Urine filtration membrane under a 4× objective, photographed by an automated digital microscope.
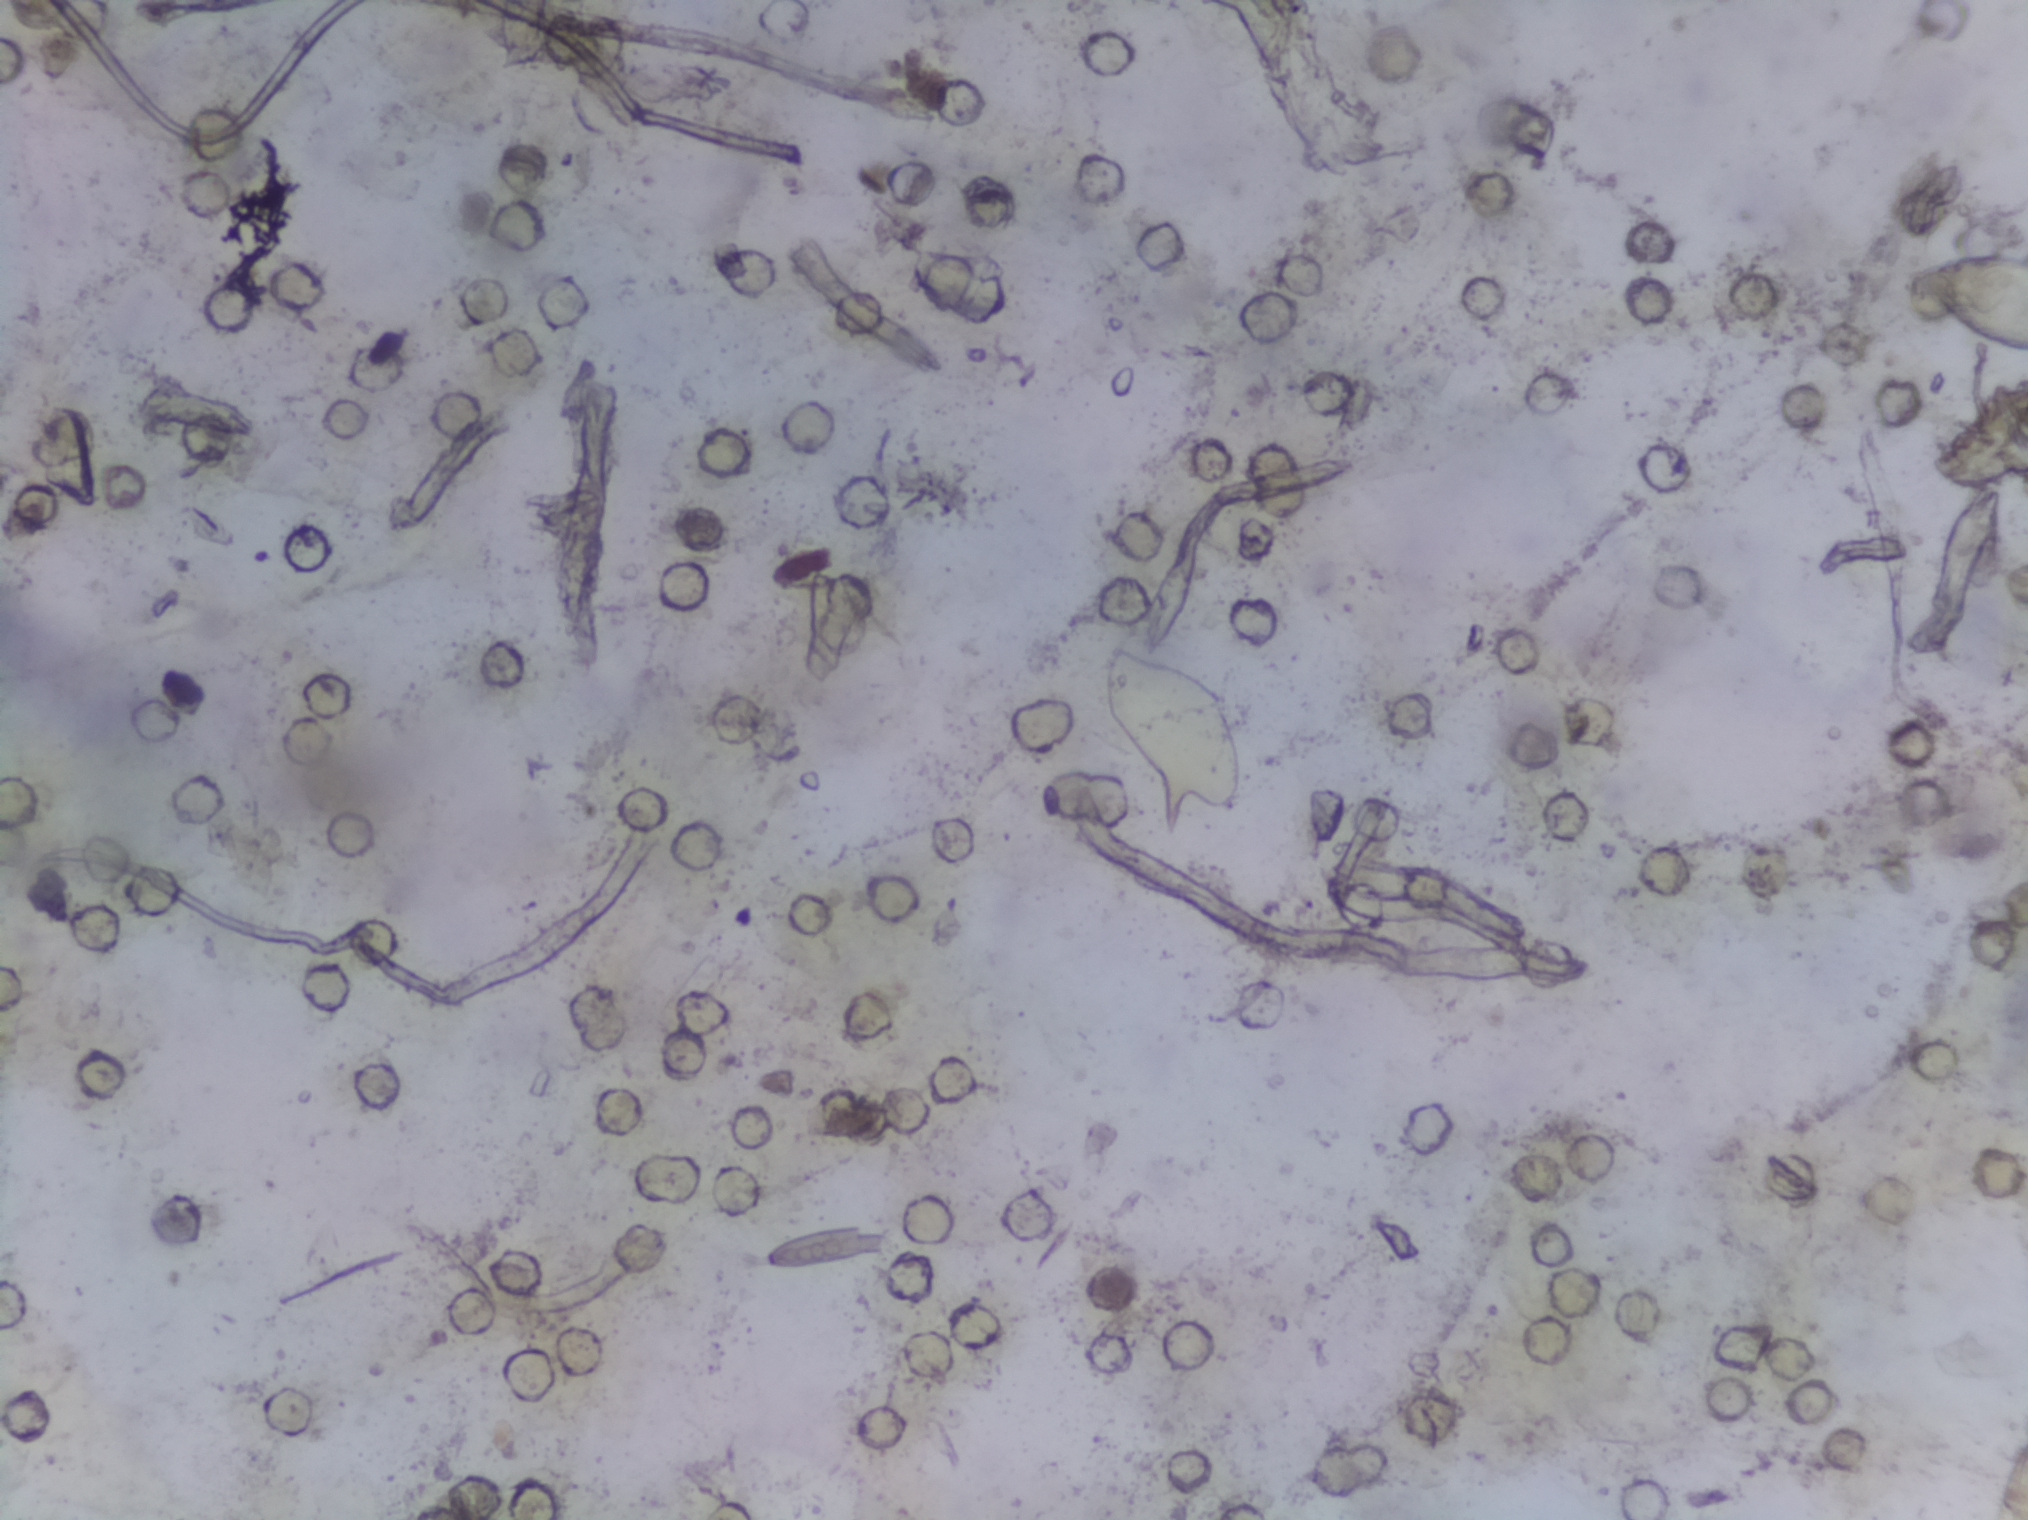
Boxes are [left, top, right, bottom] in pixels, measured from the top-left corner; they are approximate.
Two areas of this image are outlined as Schistosoma eggs, from left to right: [1097, 642, 1247, 845] and [1886, 239, 2027, 353] (reaching the right edge of the frame). Eggs that touch can end up inside the same outlined area.